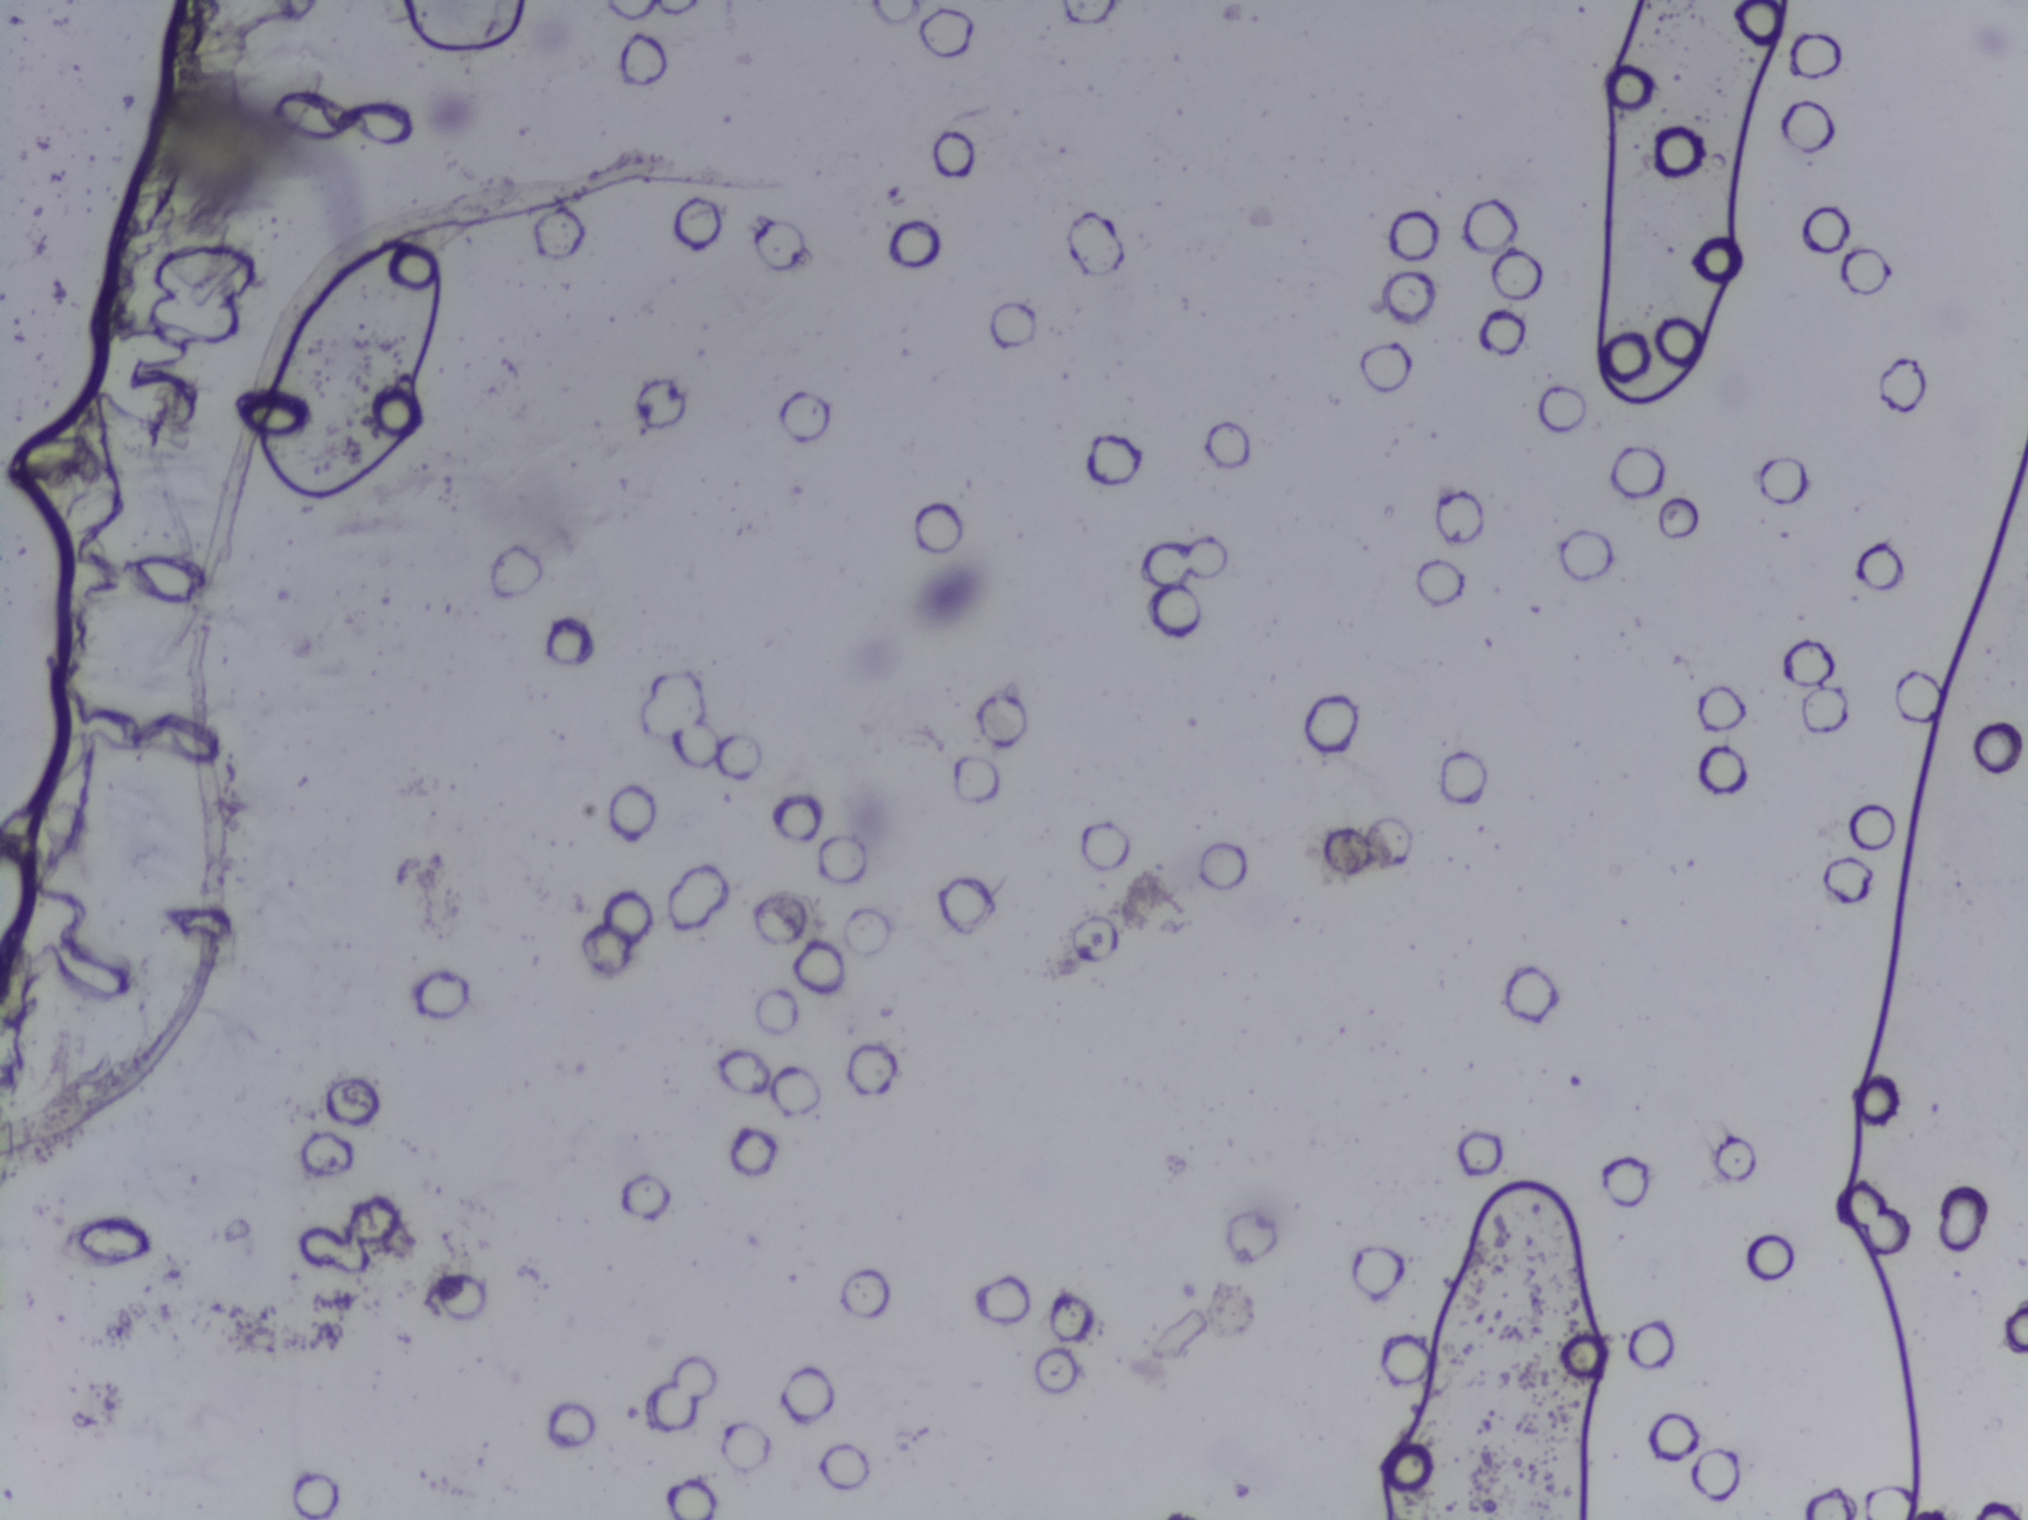
Urine filter membrane photographed through a 4× microscope objective.
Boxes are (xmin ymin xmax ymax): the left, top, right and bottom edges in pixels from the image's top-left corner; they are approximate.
No Schistosoma egg is outlined in this image's expert annotation.